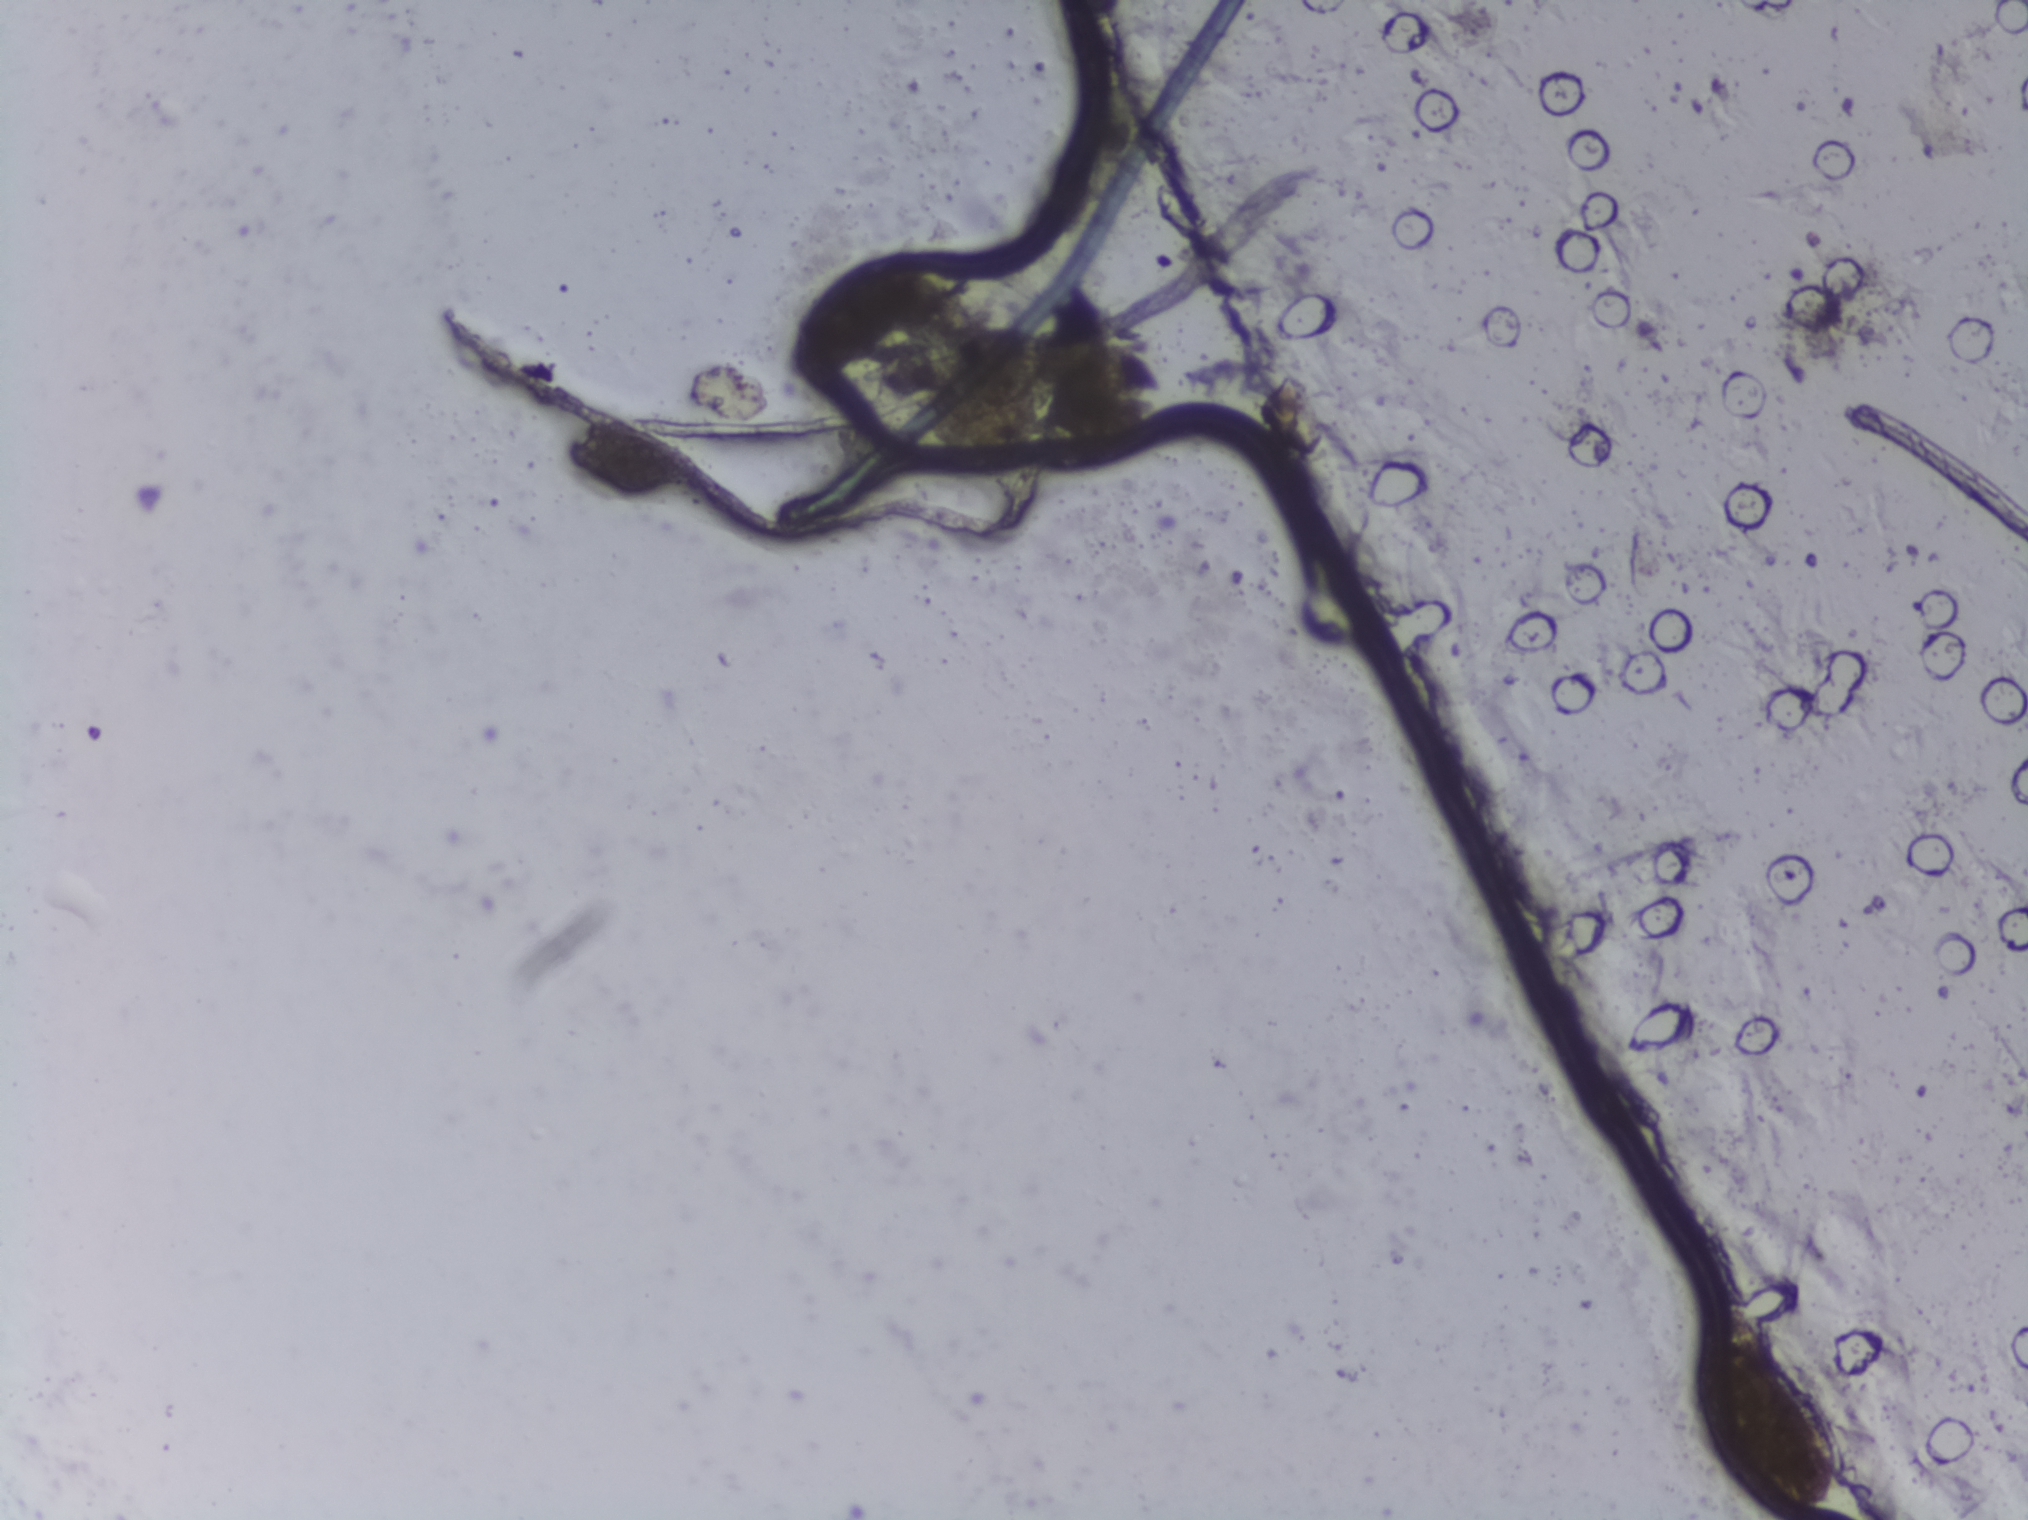
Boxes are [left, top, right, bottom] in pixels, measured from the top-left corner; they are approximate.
Findings: one area outlined as Schistosoma eggs. Location: [1691, 1336, 1838, 1519] (reaching the bottom edge of the frame). An outlined area can hold more than one egg.
One field of view of a urine filter membrane, 4× objective, 2028 × 1520 pixels.